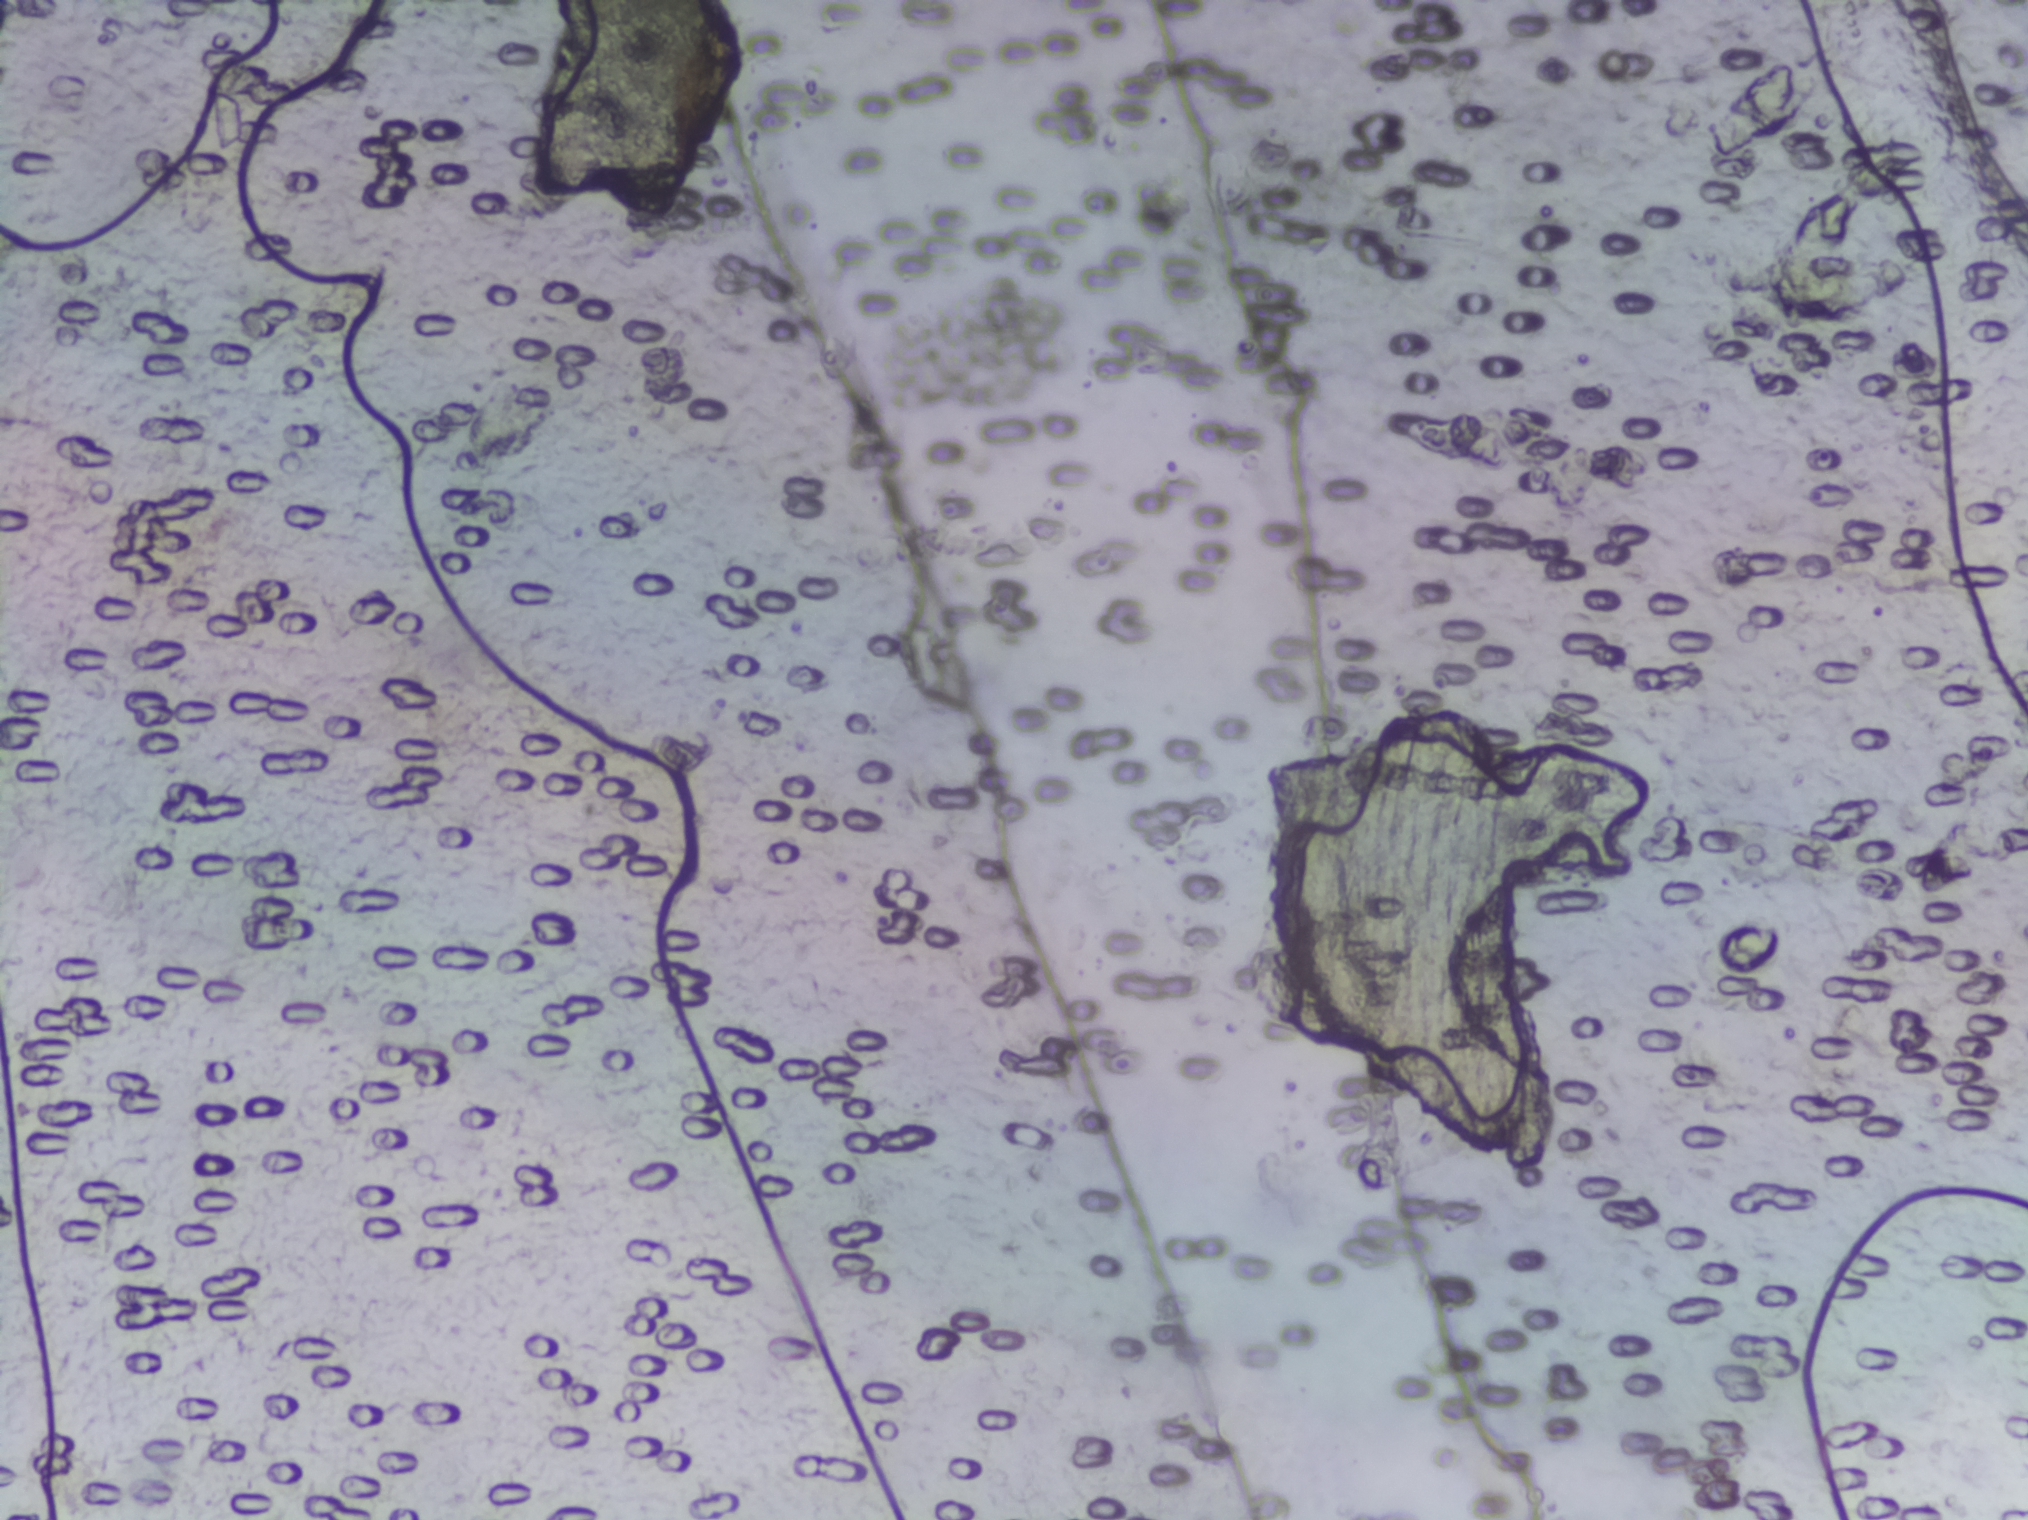
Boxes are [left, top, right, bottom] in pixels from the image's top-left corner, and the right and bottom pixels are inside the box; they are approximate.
No area of this image was outlined as a Schistosoma egg.
One field of view of a urine filter membrane, 4× objective, 2028 × 1520 pixels. Field of view: about 1.5 mm wide and 1.1 mm high.